Photomicrograph of a urine filtration membrane, 4× objective.
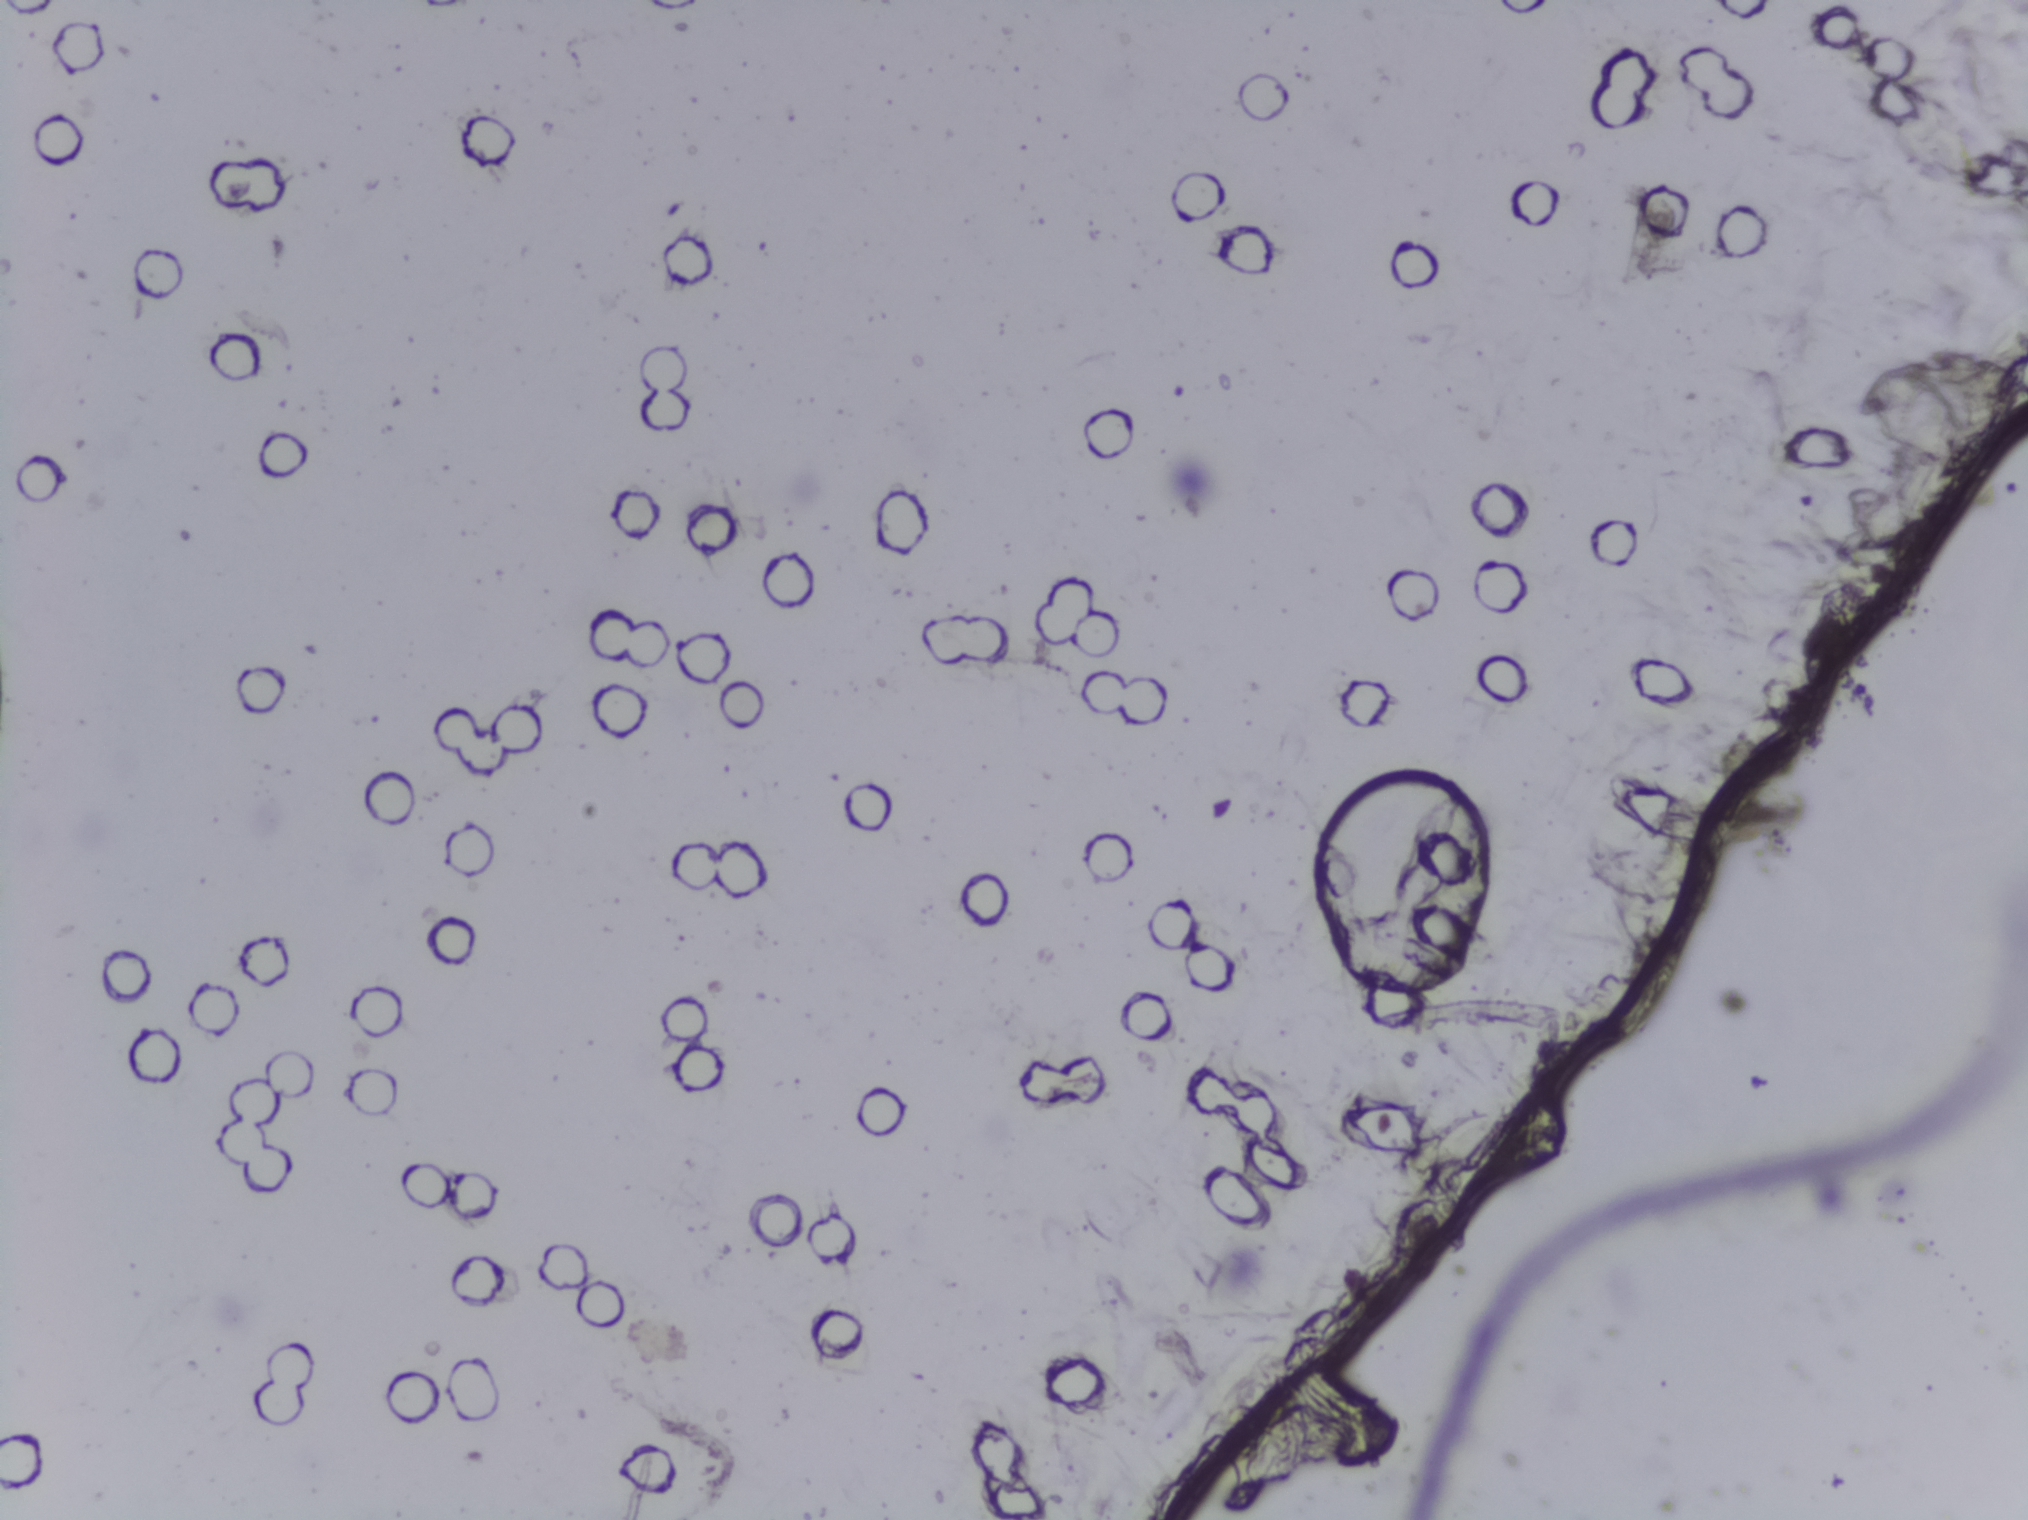
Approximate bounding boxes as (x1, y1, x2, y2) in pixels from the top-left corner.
No area of this image was outlined as a Schistosoma egg.